Photograph from an automated digital microscope: urine filter membrane, 4× objective.
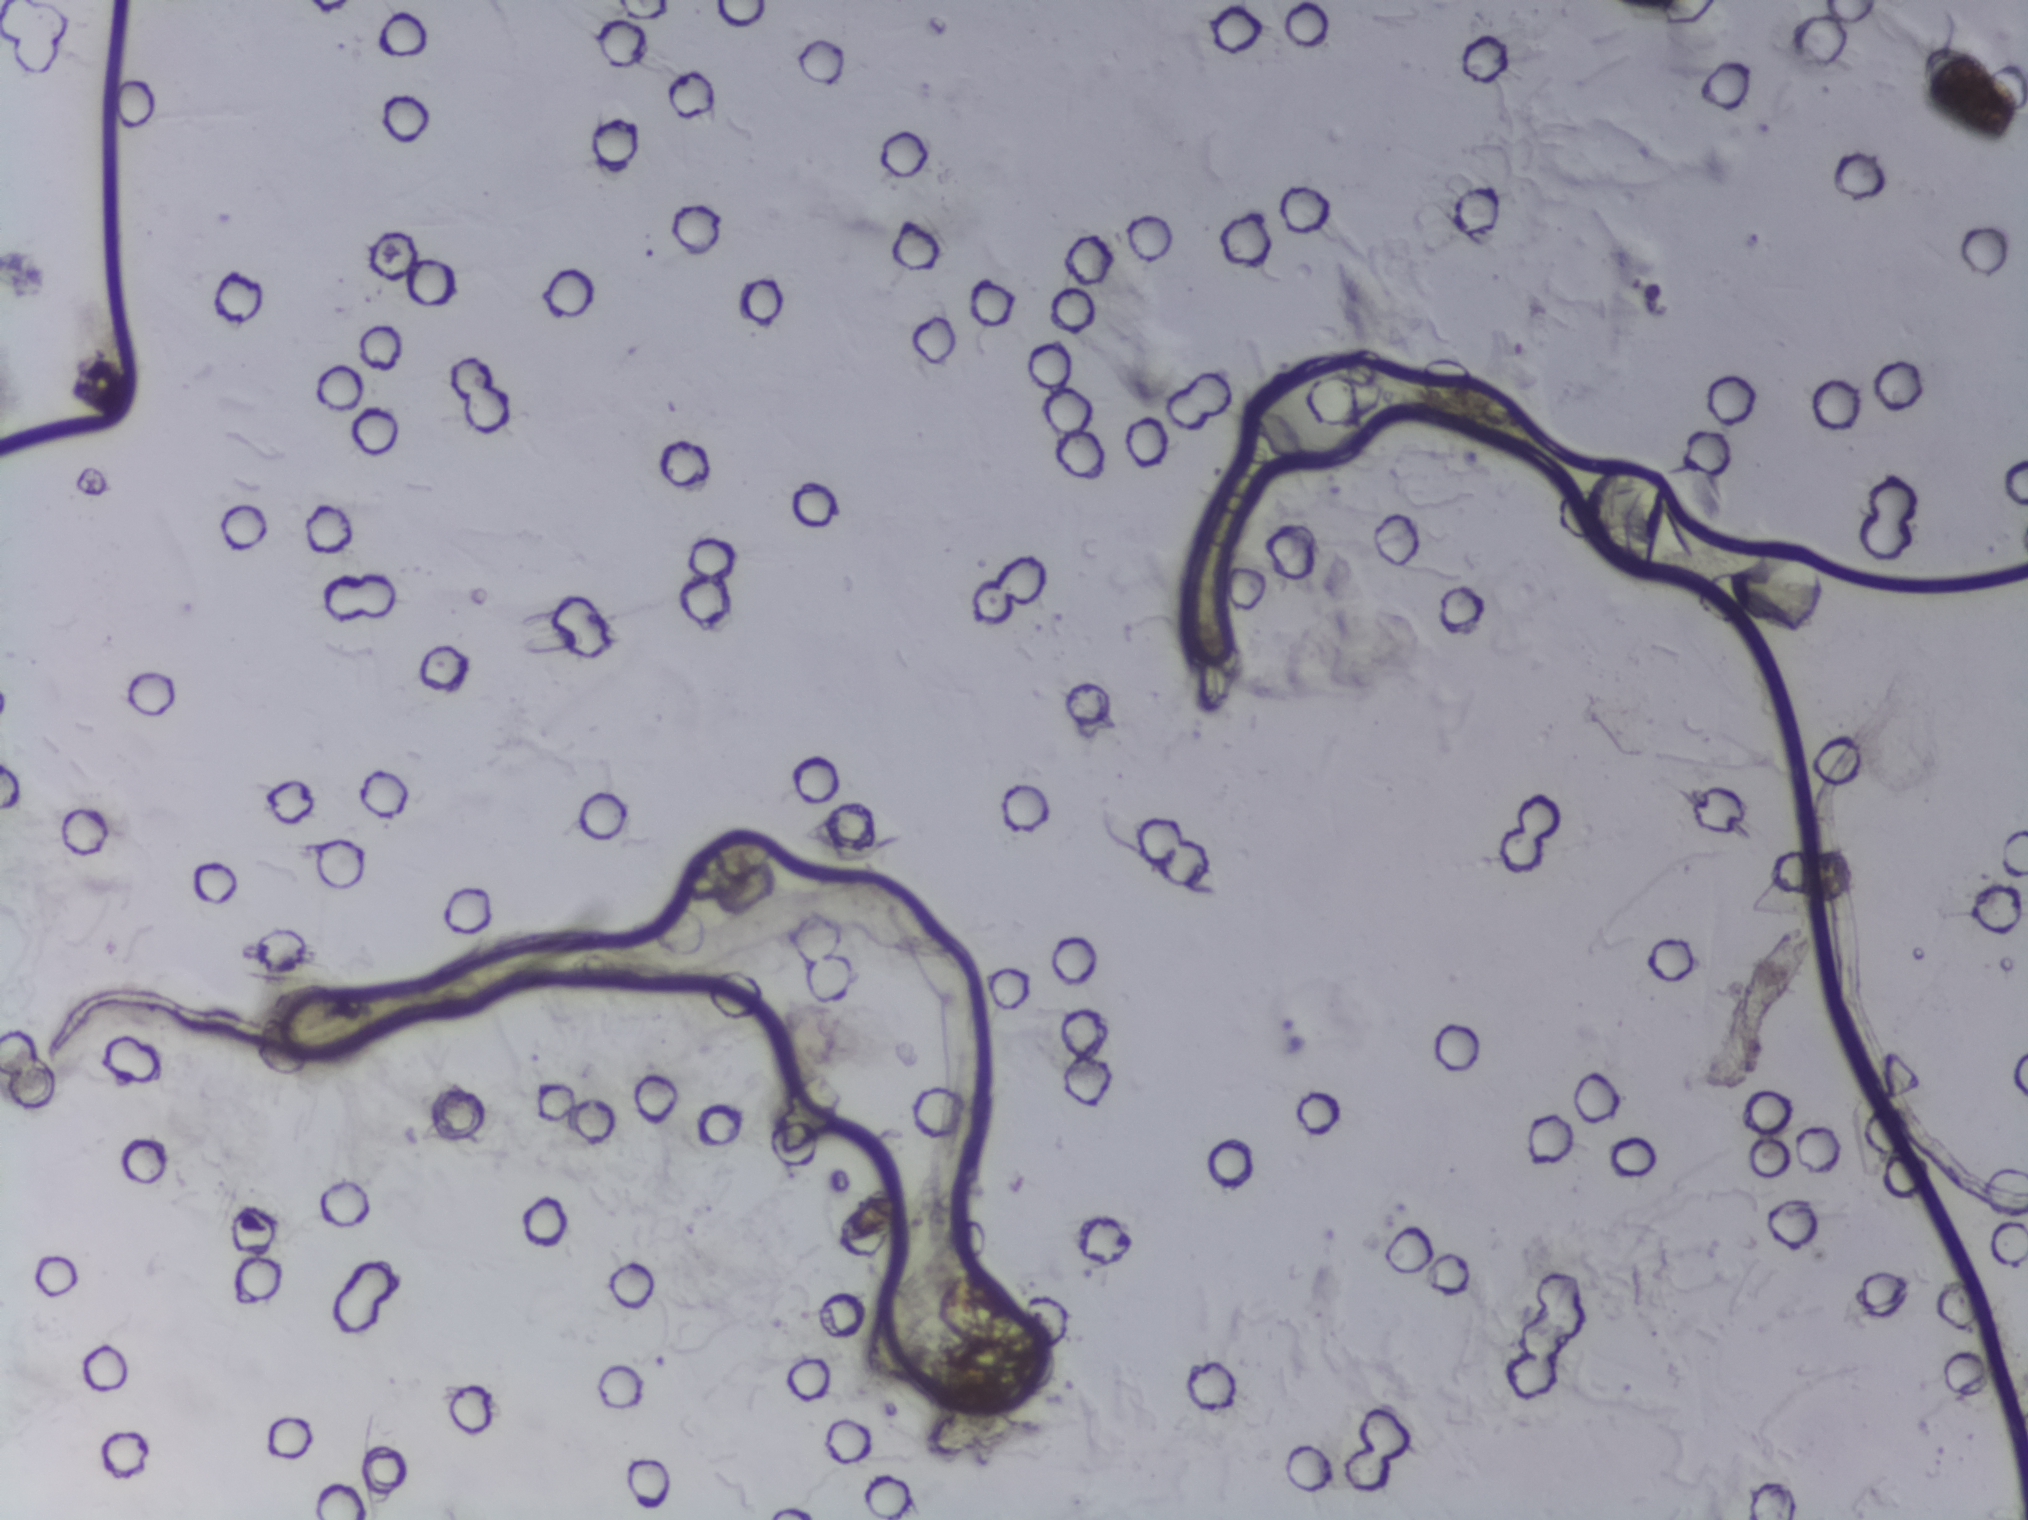
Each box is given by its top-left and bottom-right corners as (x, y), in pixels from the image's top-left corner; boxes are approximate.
Schistosoma eggs: none outlined.